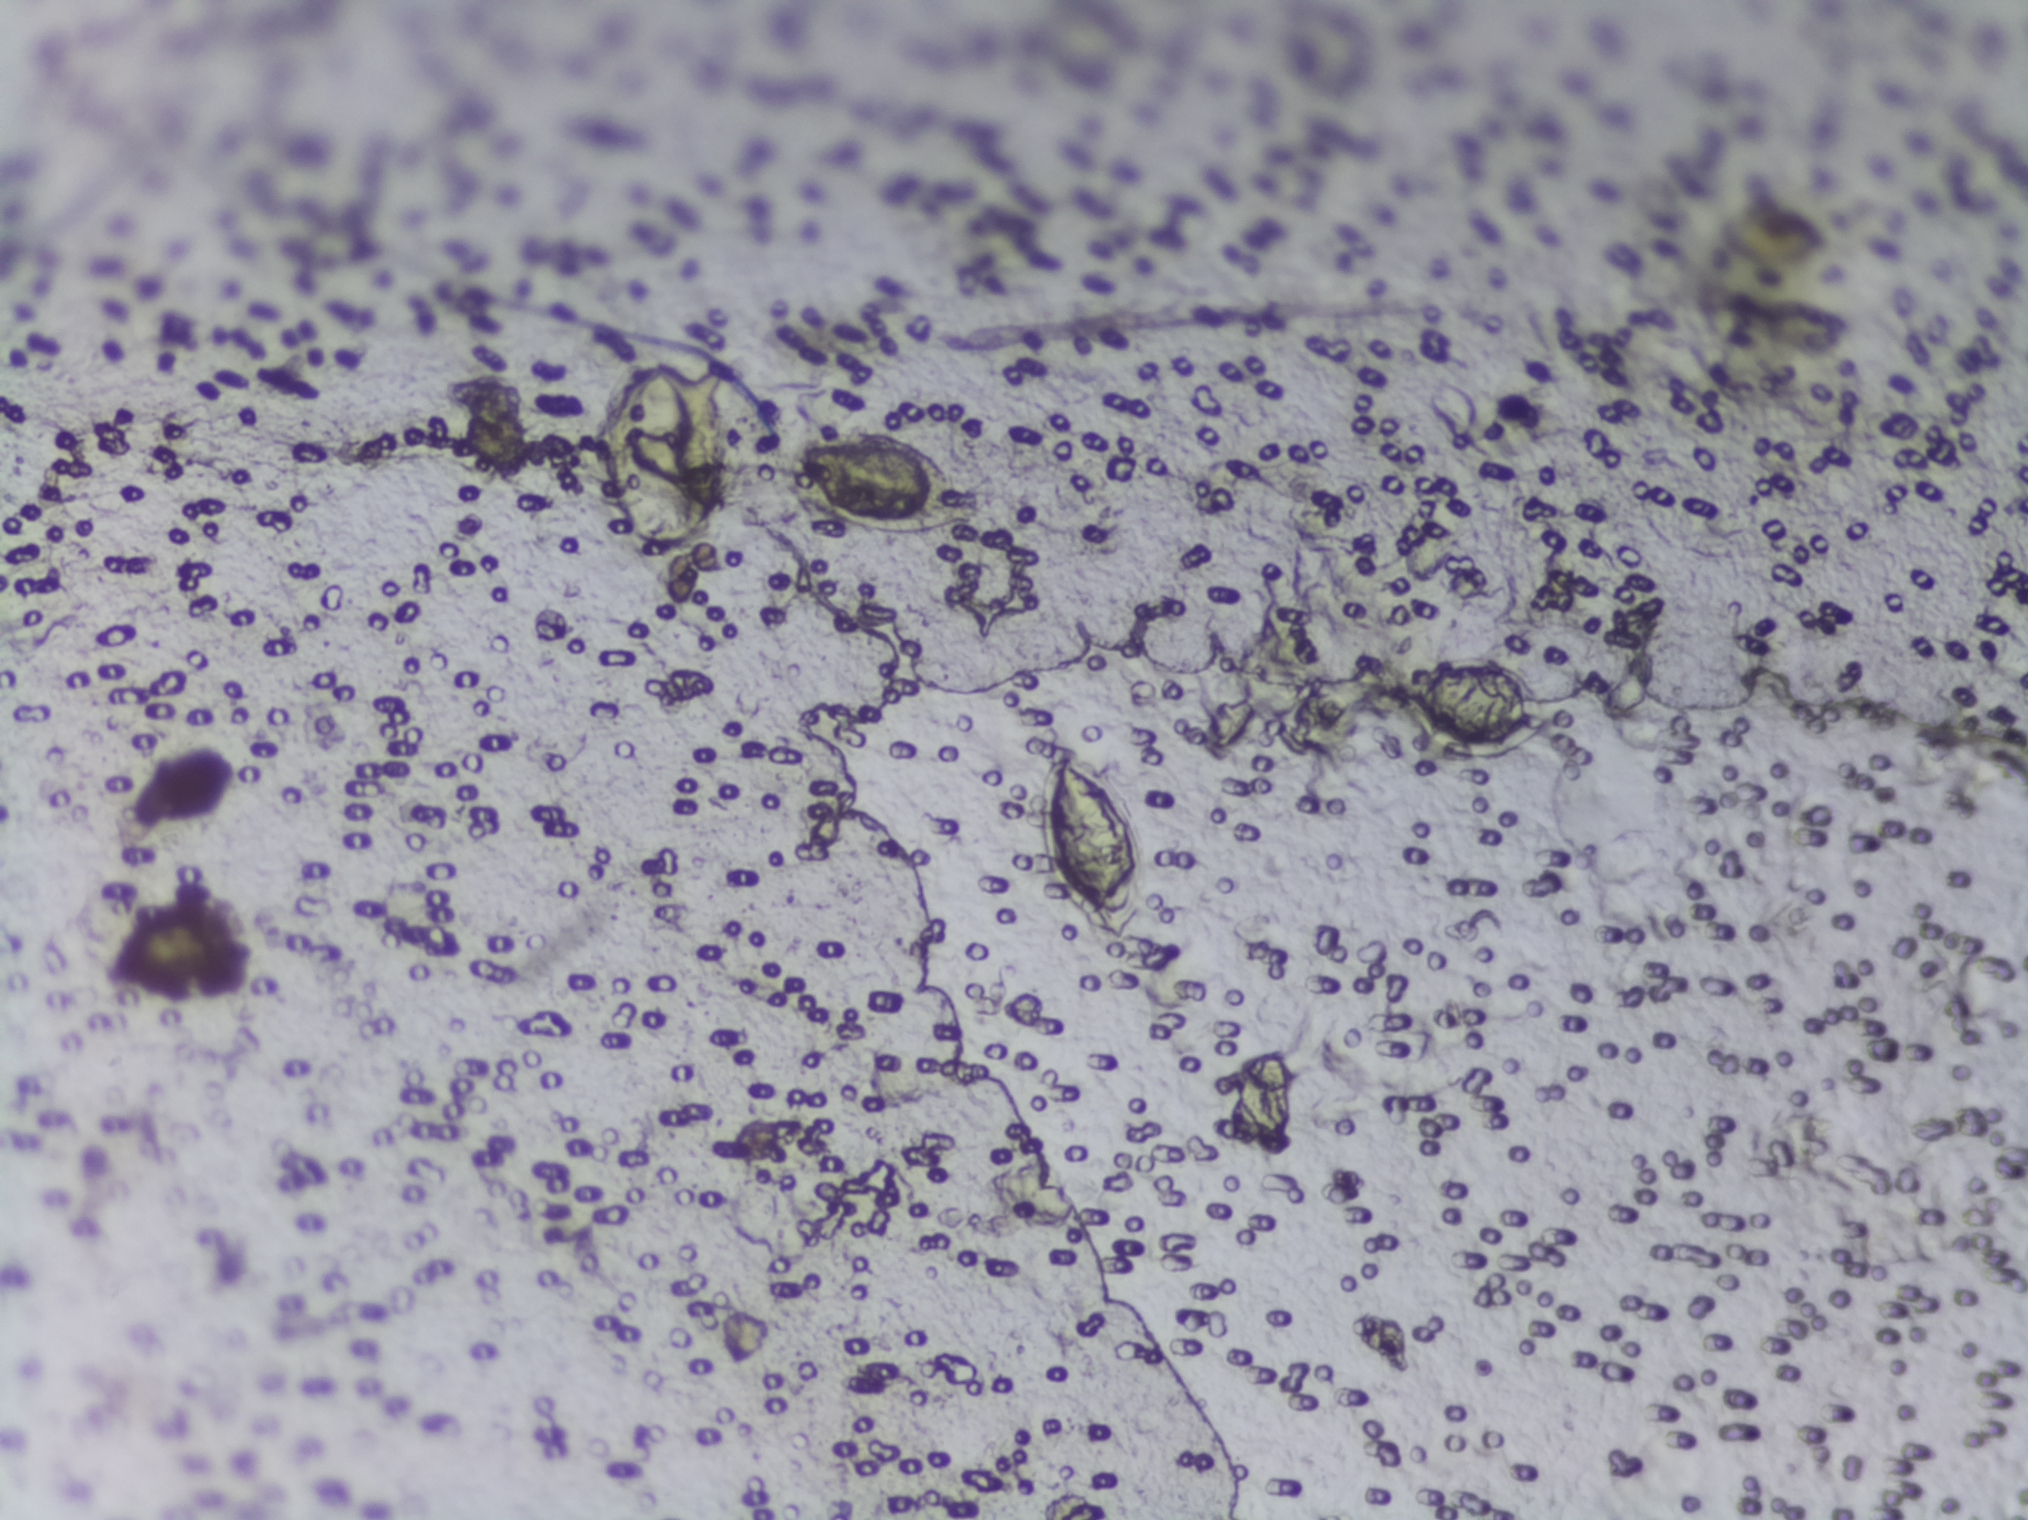
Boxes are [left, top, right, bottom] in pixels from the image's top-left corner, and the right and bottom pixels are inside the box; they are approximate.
{"schistosoma_egg_areas_xyxy_px": [[594, 350, 737, 556], [780, 425, 980, 536], [1031, 746, 1144, 937], [1385, 654, 1557, 759]]}
The marked pixels themselves, not the boxes around them, cover about 2.3% of the image. A single outlined area may contain several eggs.
Microscope photograph (4× objective) of a membrane that a urine sample was filtered through.